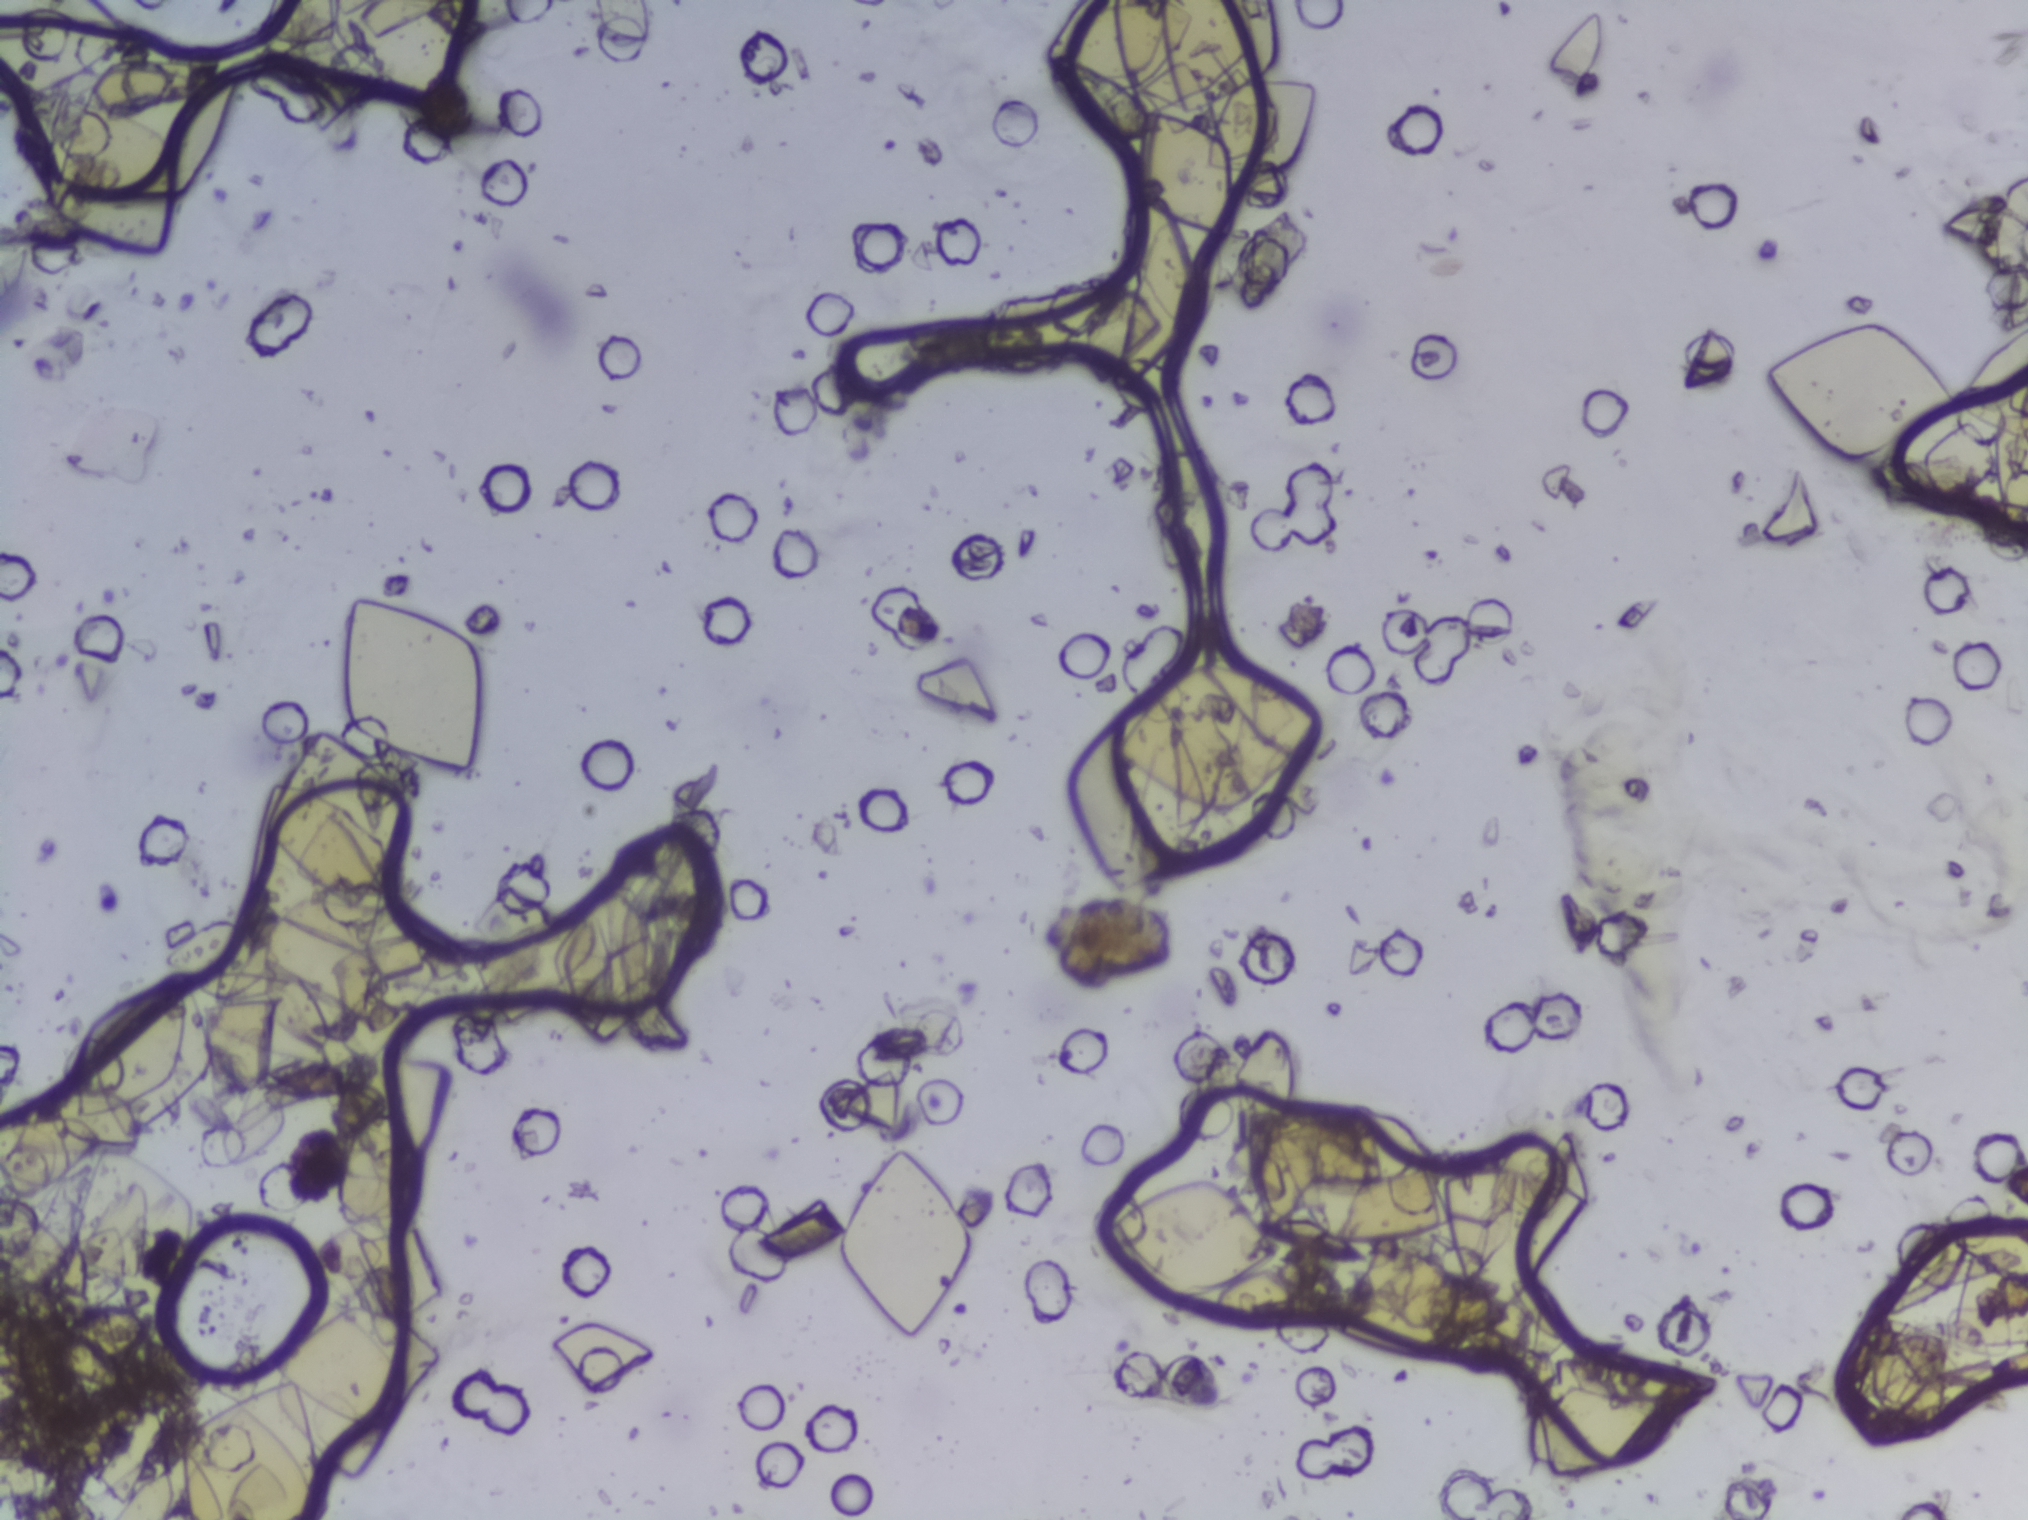
Microscope photograph (4× objective) of a membrane that a urine sample was filtered through.
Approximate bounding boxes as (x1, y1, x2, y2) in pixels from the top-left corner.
No area of this image was outlined as a Schistosoma egg.